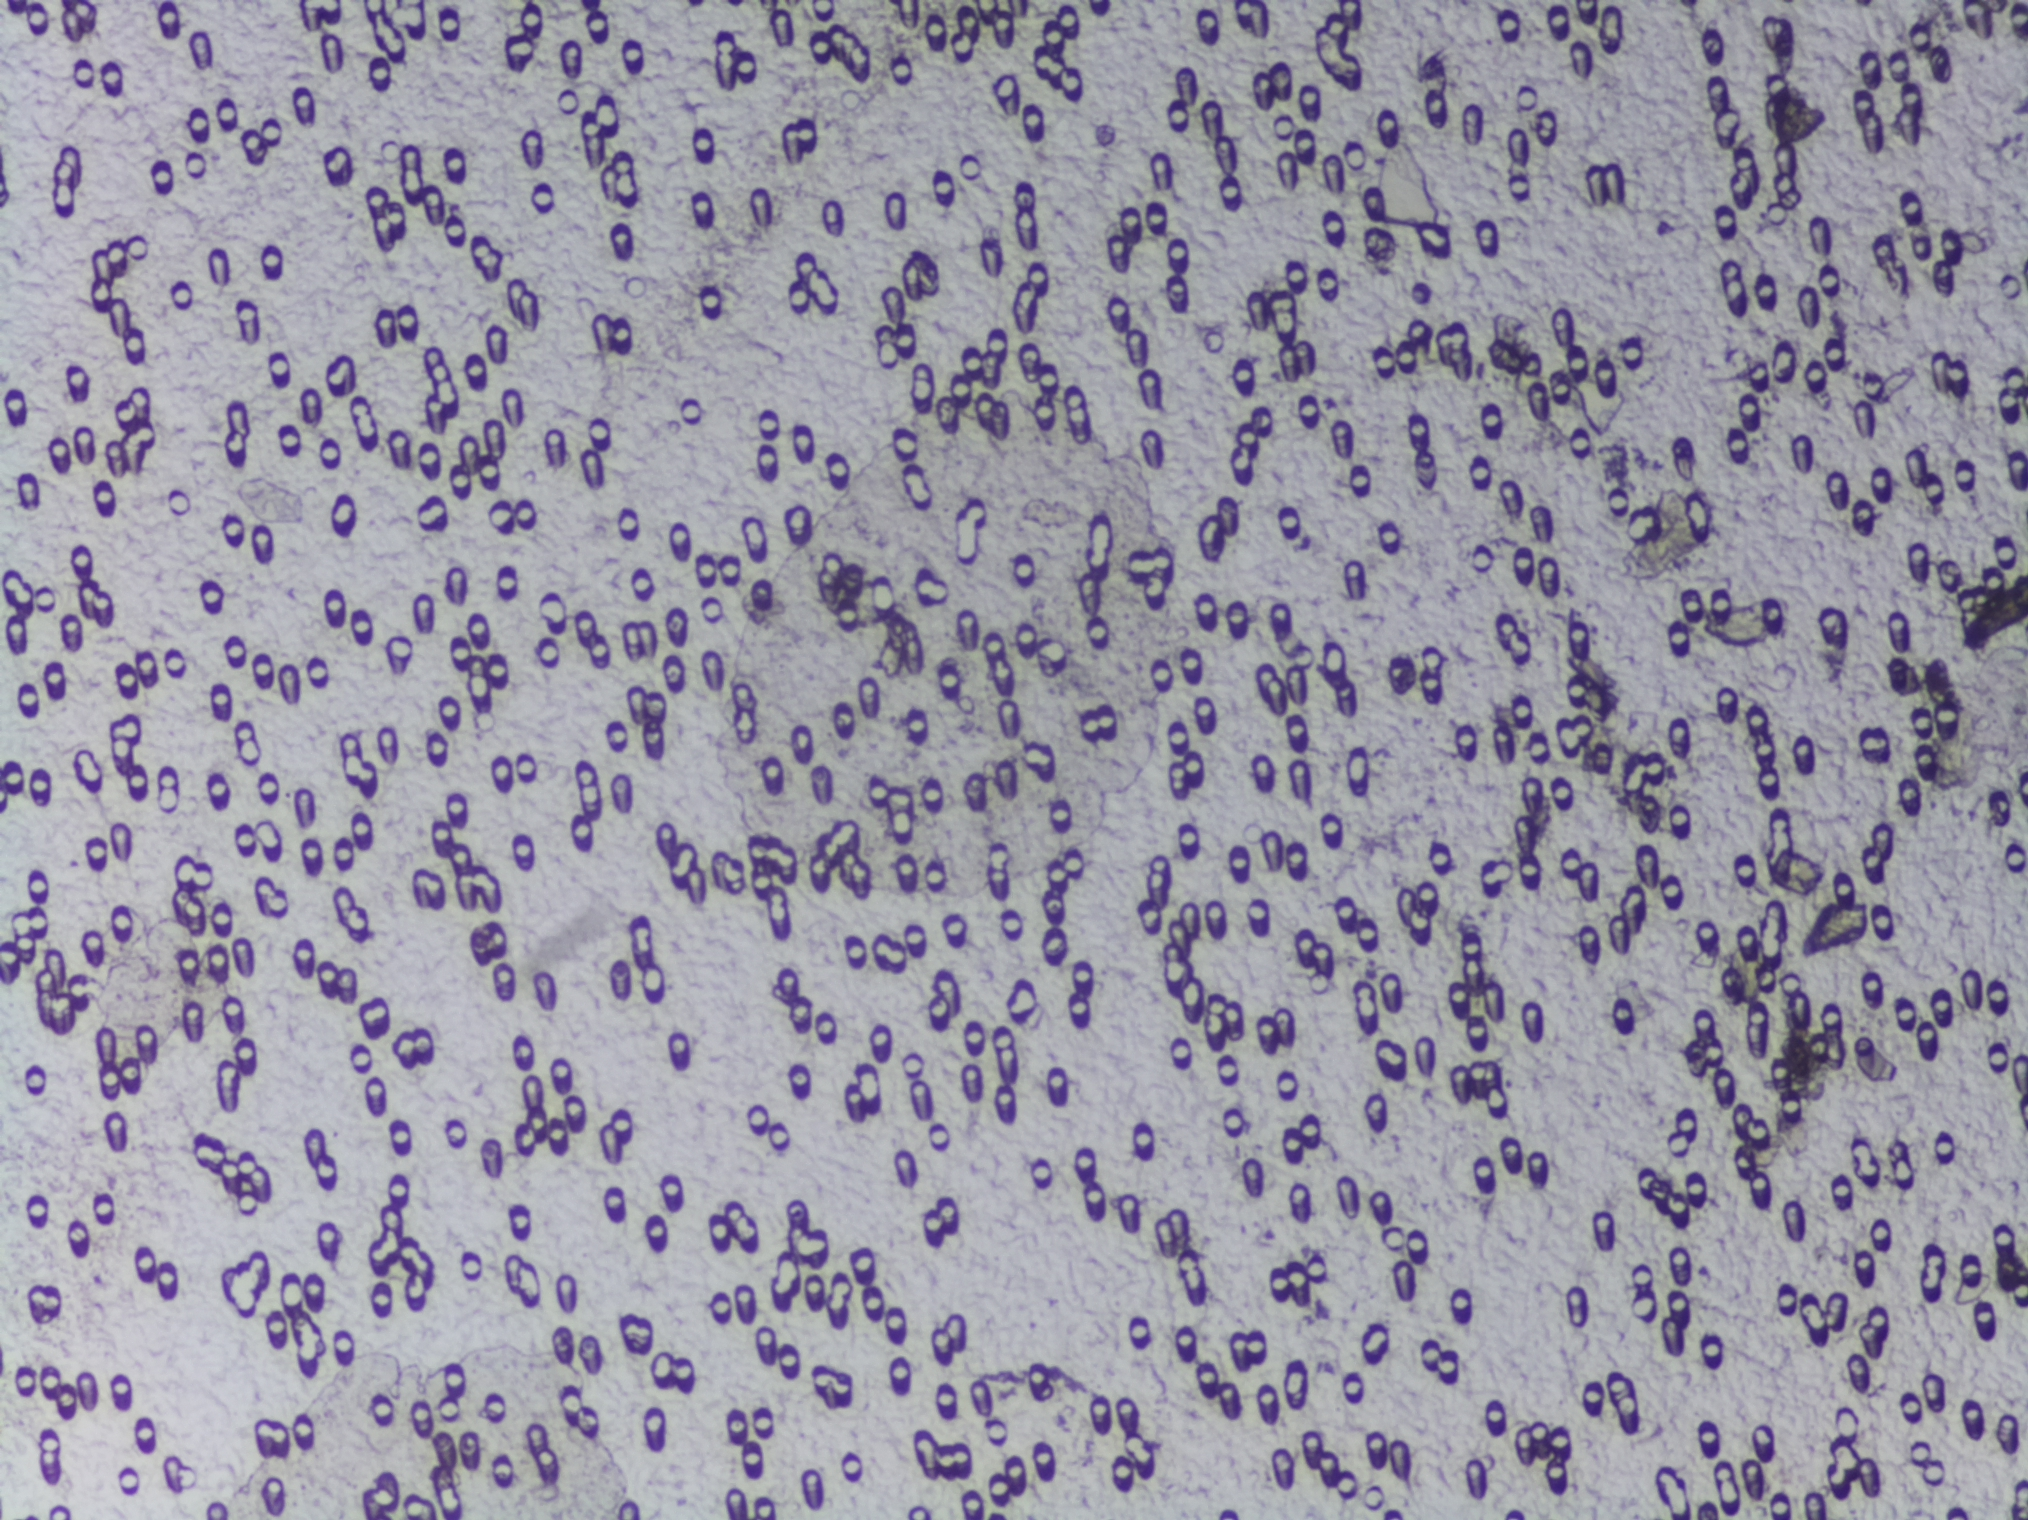
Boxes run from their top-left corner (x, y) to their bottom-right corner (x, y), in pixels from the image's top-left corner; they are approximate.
No area of this image was outlined as a Schistosoma egg.
Photograph from an automated digital microscope: urine filter membrane, 4× objective.